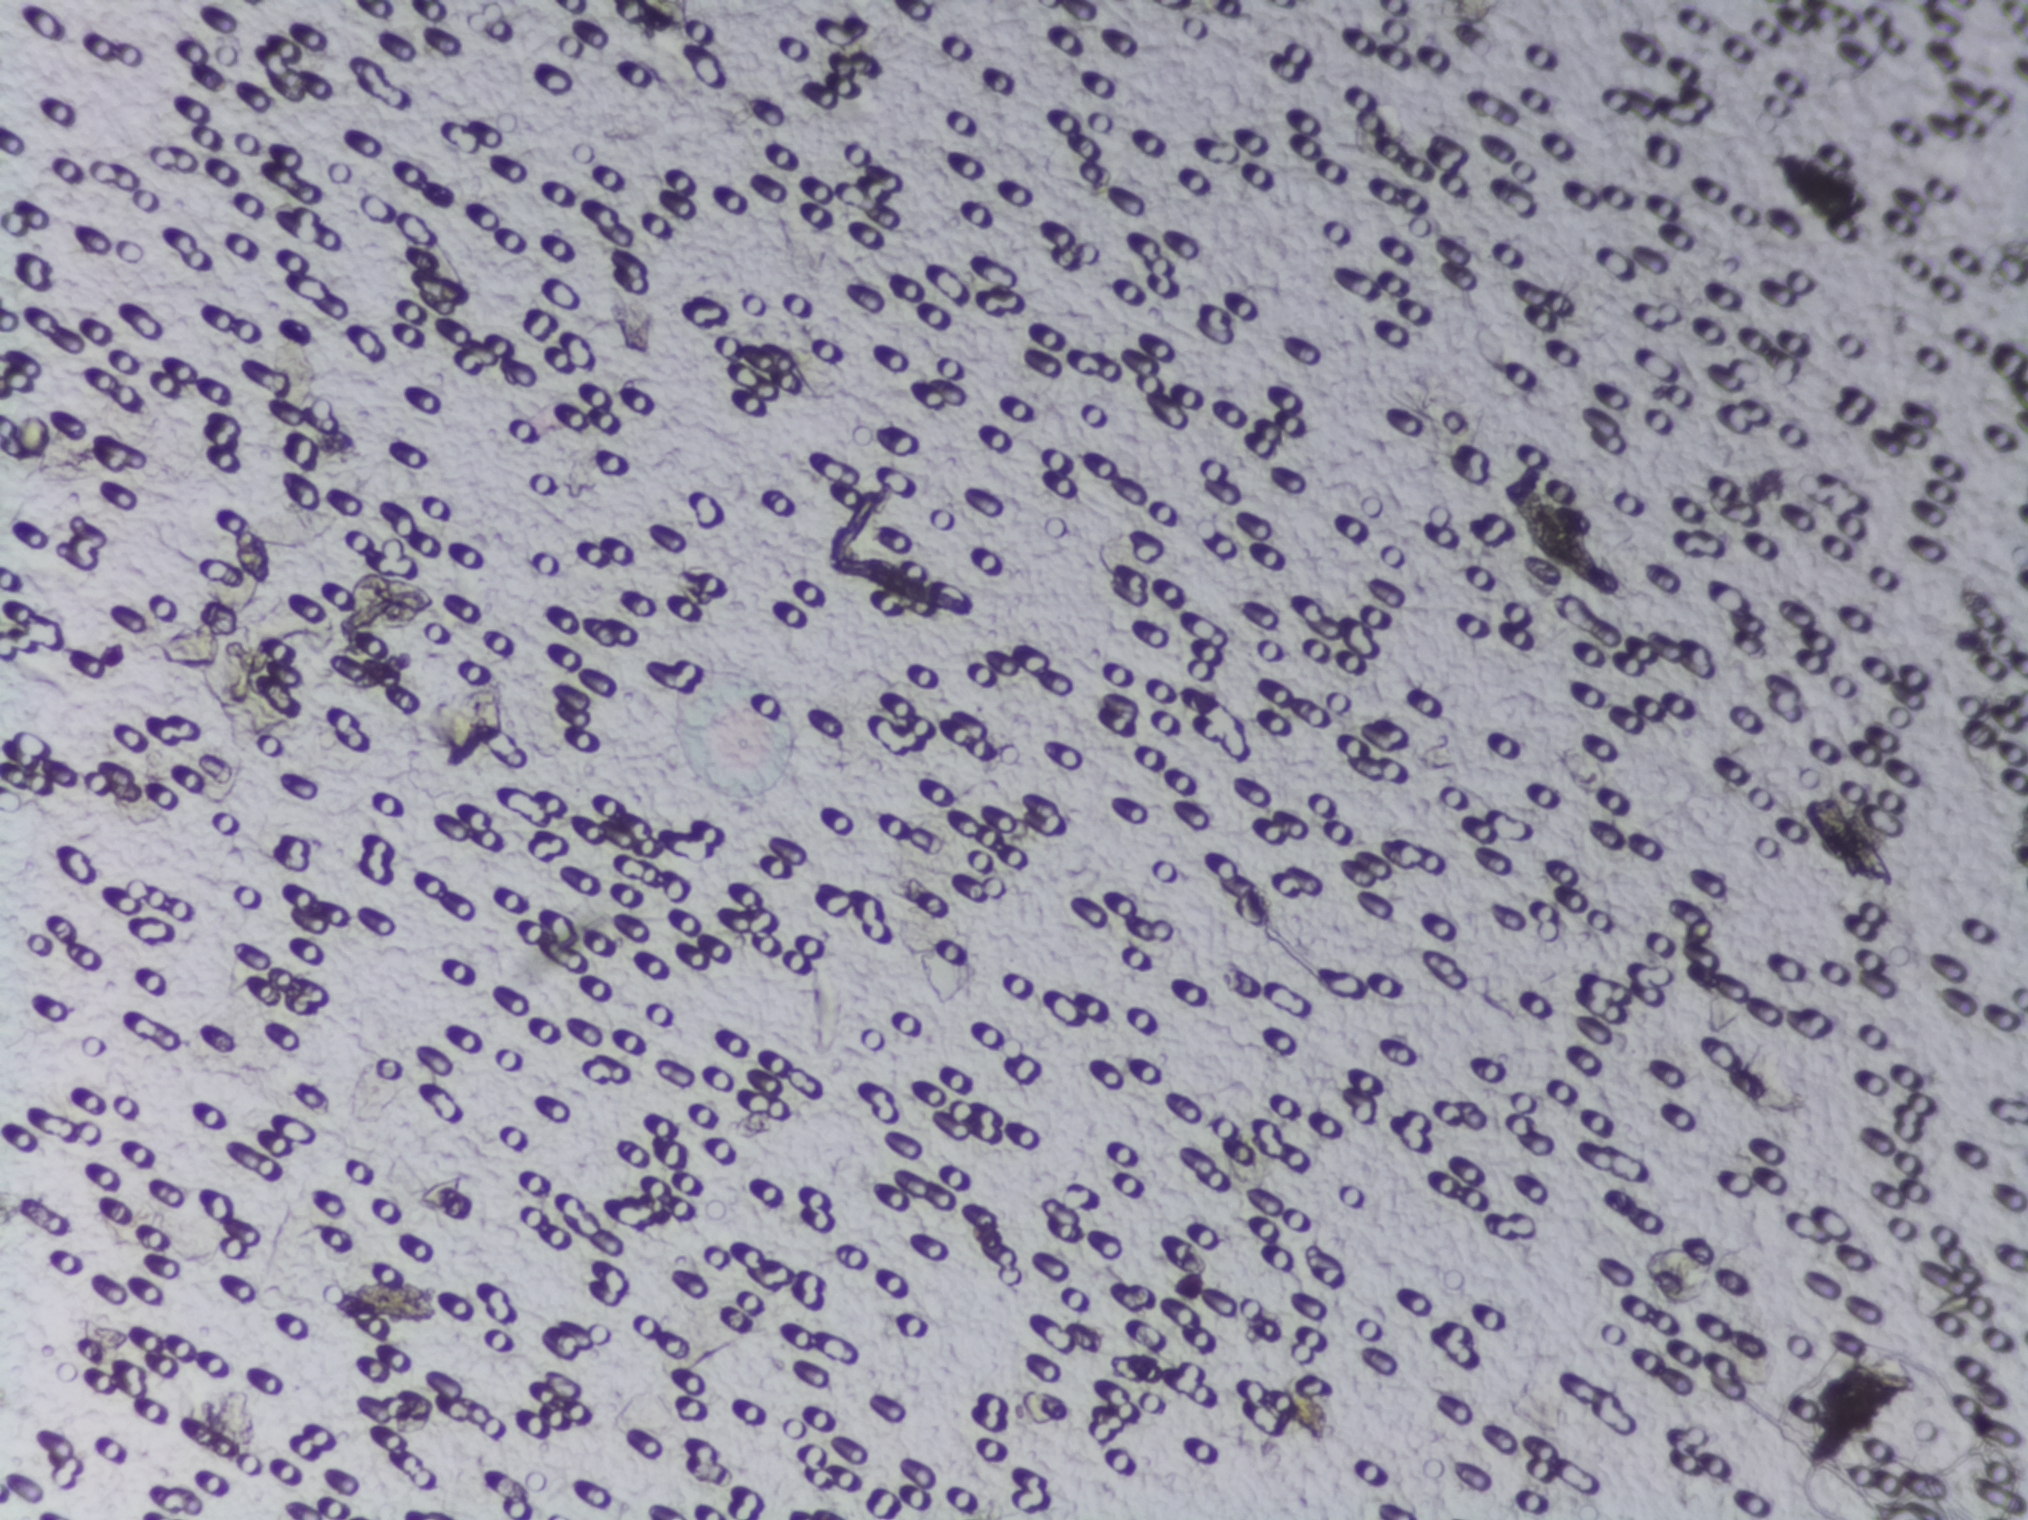
Microscope photograph (4× objective) of a membrane that a urine sample was filtered through. The field of view is about 1.5 mm × 1.1 mm.
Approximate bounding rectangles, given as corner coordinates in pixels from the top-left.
Schistosoma eggs are outlined in the expert annotation at (x1=233, y1=527, x2=270, y2=585); (x1=347, y1=573, x2=438, y2=629); (x1=1510, y1=488, x2=1604, y2=589) (left to right). An outlined area can hold more than one egg.